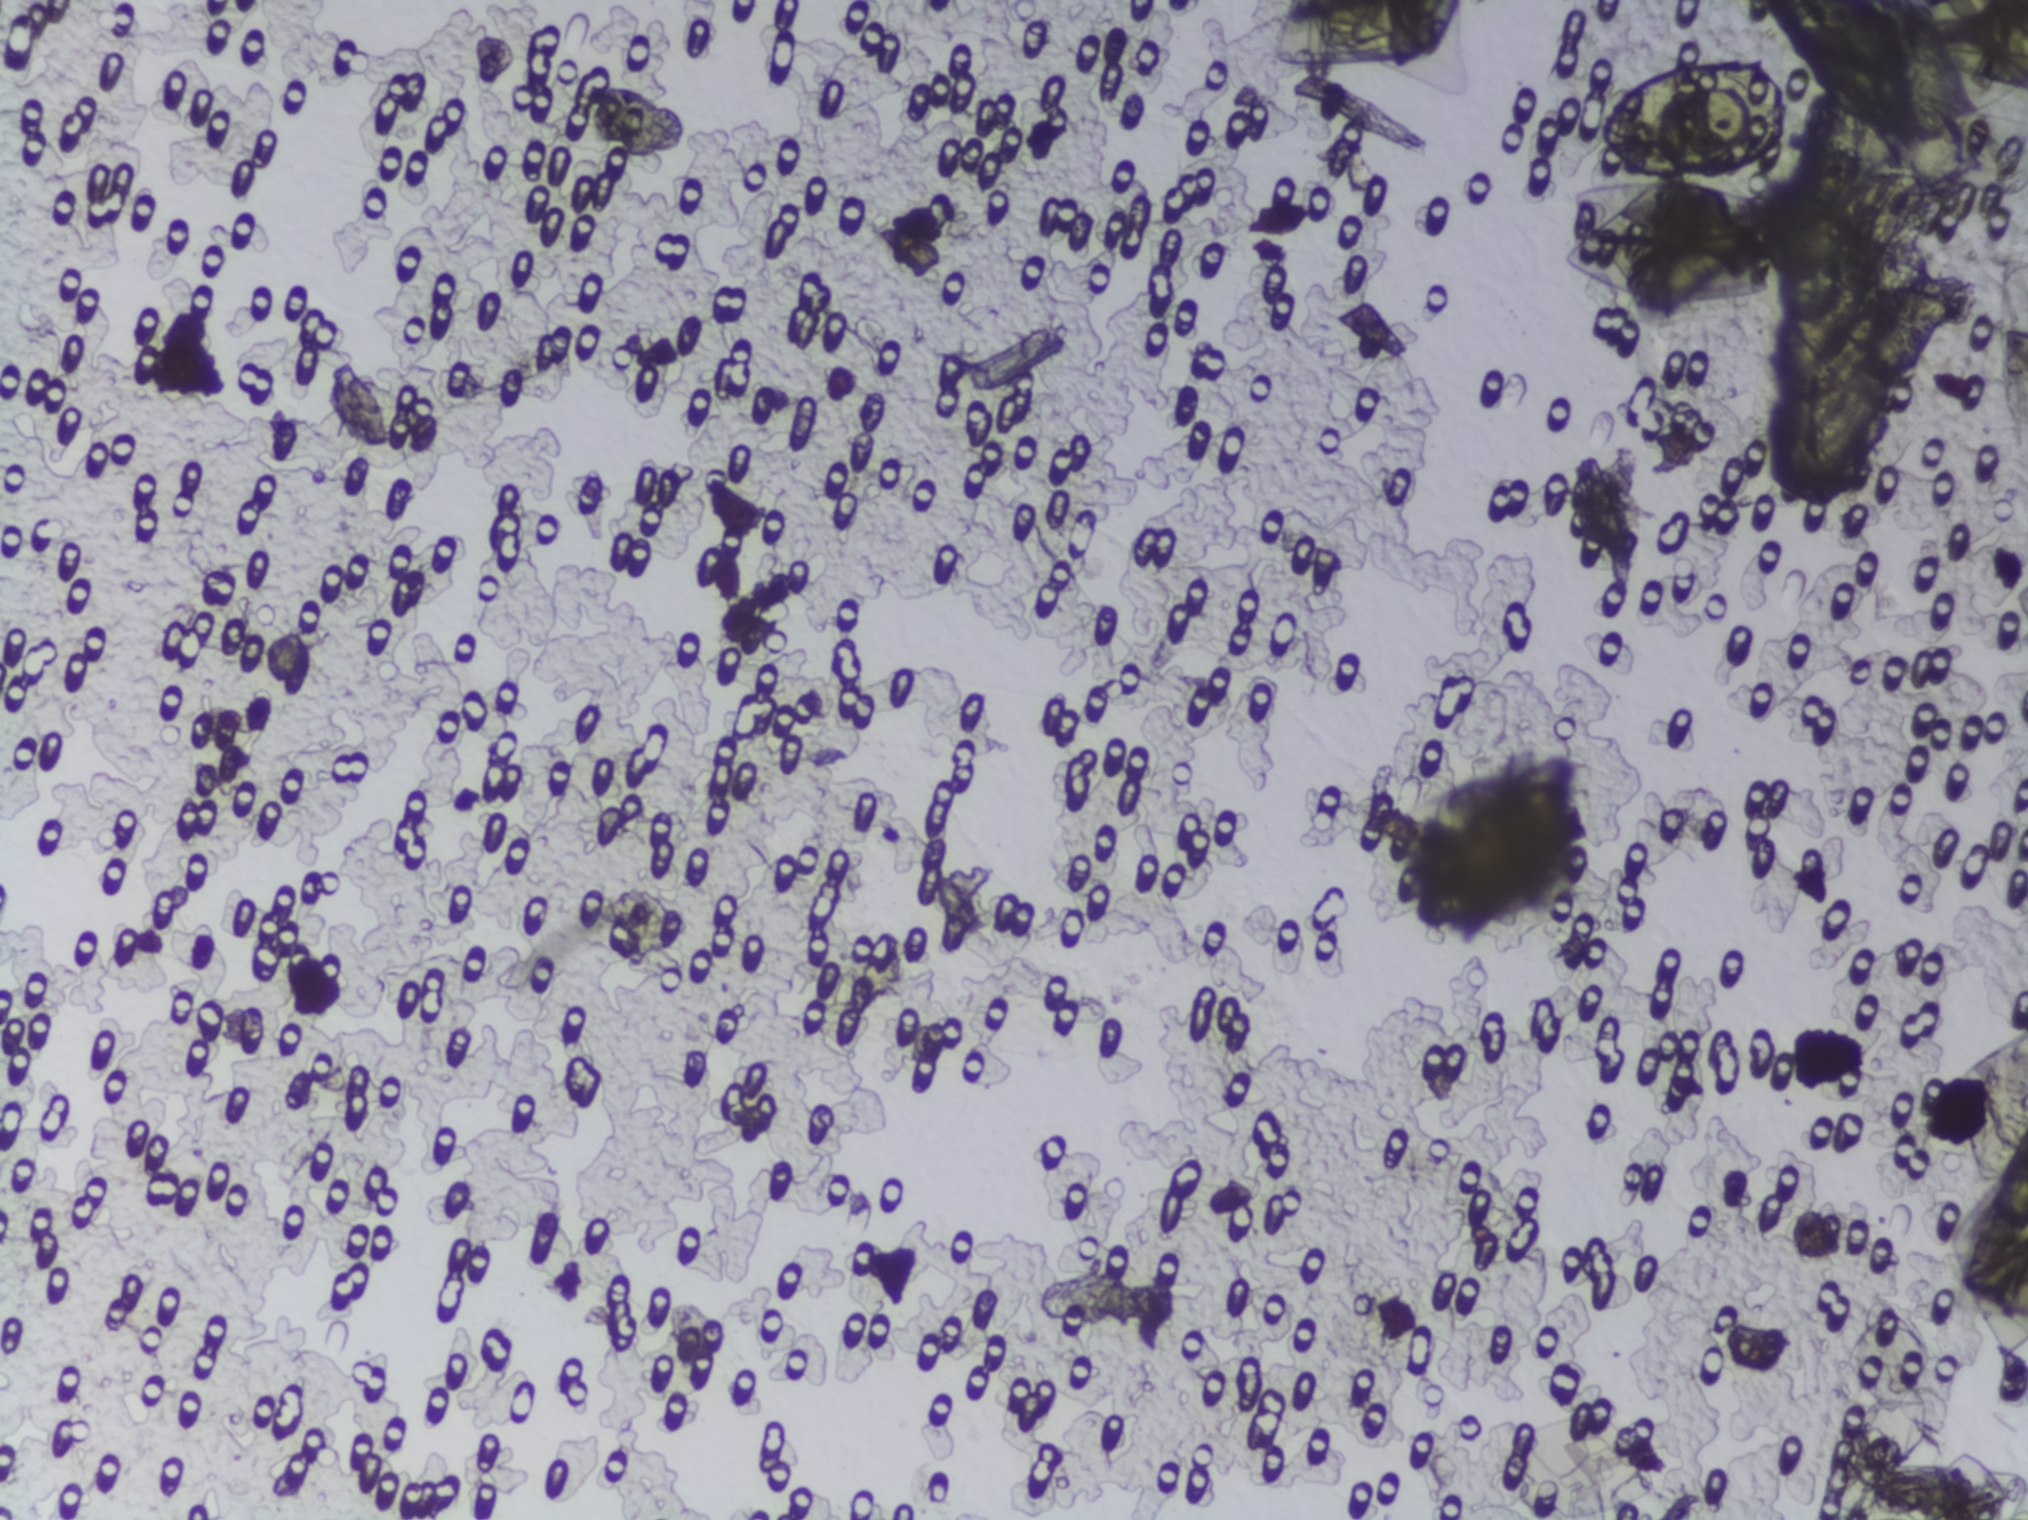
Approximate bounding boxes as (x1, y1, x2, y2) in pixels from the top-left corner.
No area of this image was outlined as a Schistosoma egg.
Microscope photograph (4× objective) of a membrane that a urine sample was filtered through. Field of view: about 1.5 mm wide and 1.1 mm high.